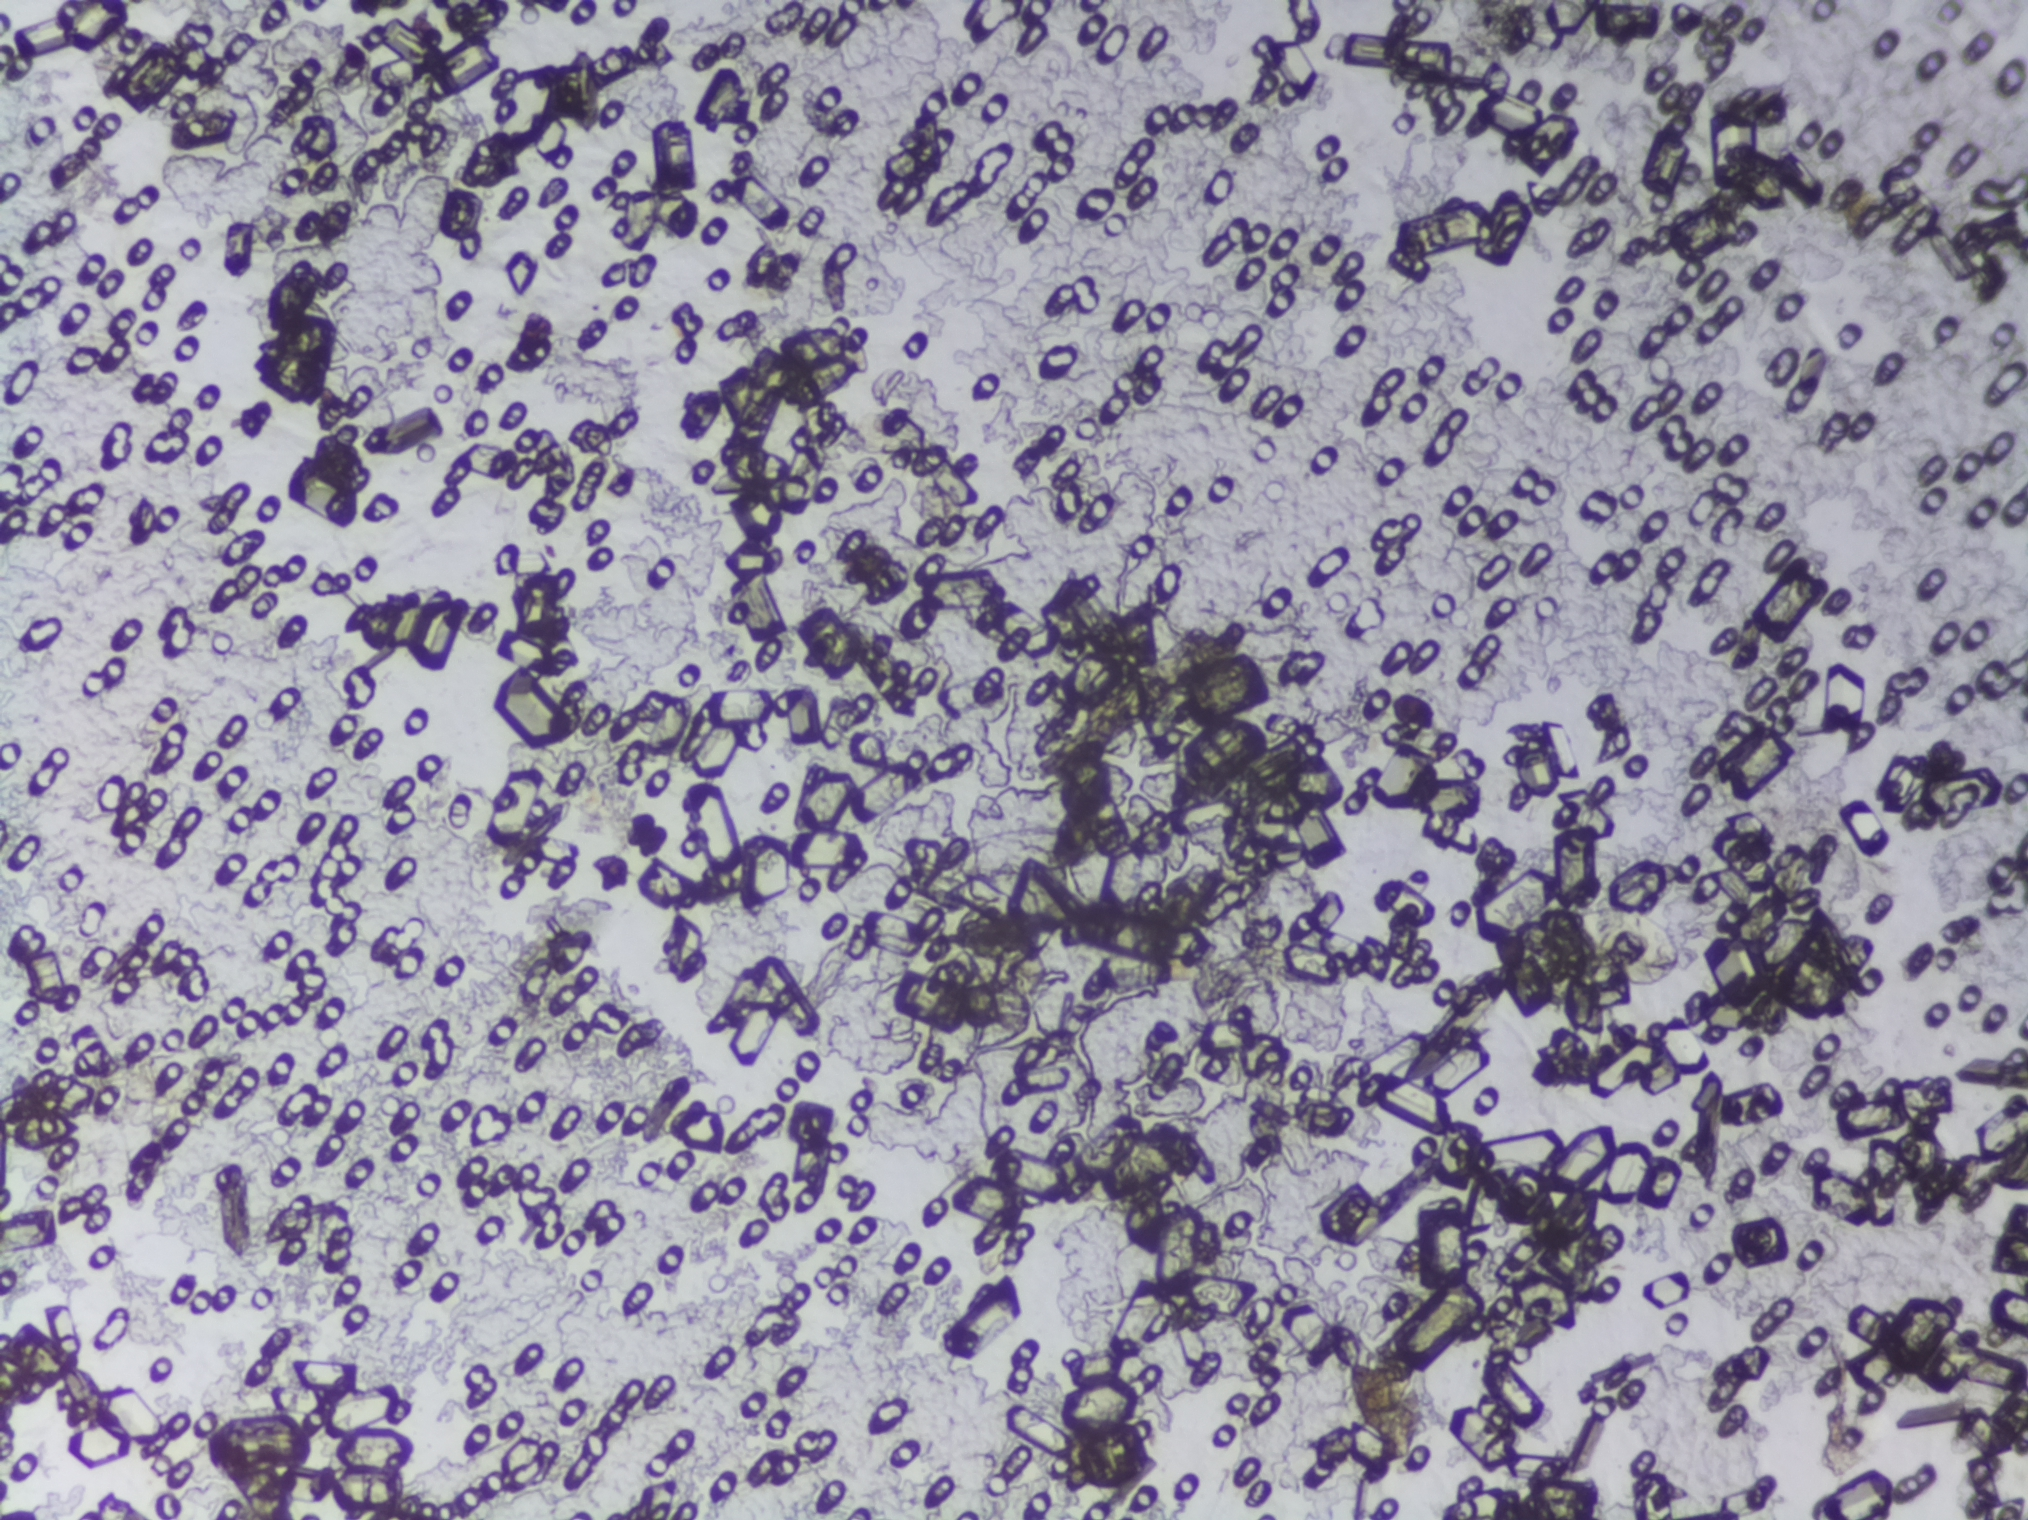
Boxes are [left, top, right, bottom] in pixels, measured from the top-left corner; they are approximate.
Schistosoma eggs are outlined in one area of this image: [1564, 906, 1683, 988]. Eggs that touch can end up inside the same outlined area.
Microscope photograph (4× objective) of a membrane that a urine sample was filtered through.